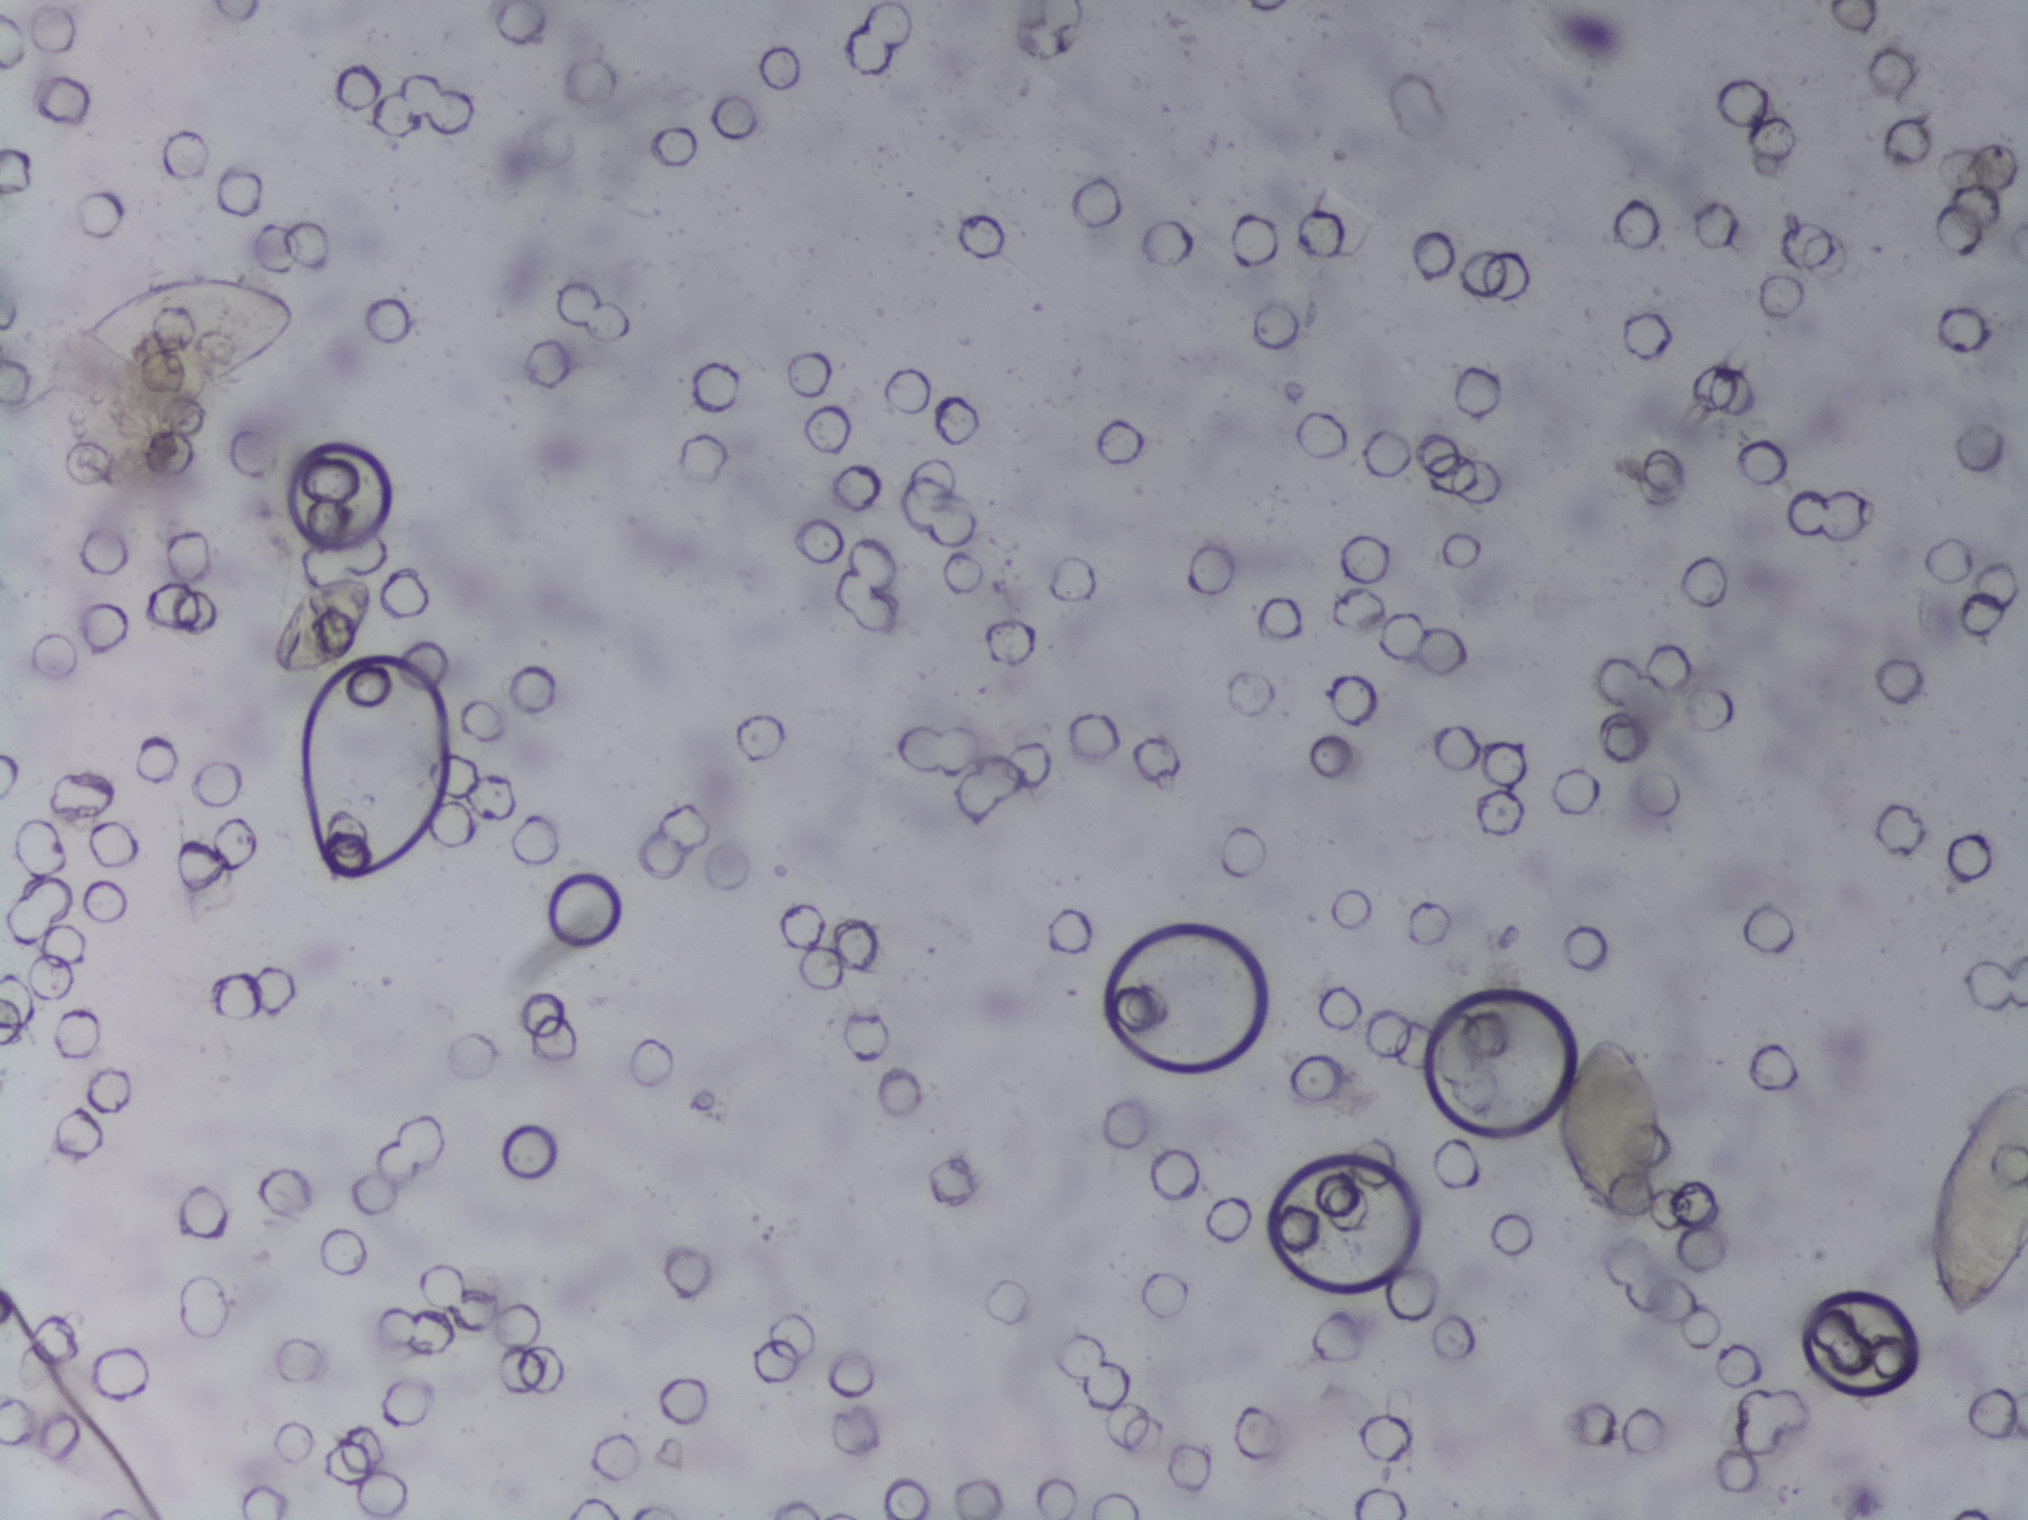
Urine filtration membrane under a 4× objective, photographed by an automated digital microscope.
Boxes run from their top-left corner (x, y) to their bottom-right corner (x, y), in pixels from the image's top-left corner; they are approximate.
Schistosoma eggs are outlined in four areas of this image, listed from left to right: (81, 272) to (301, 402); (268, 572) to (375, 682); (1552, 1032) to (1663, 1230); (1929, 1079) to (2027, 1317) (reaching the right edge of the frame). Eggs that touch can end up inside the same outlined area. A marked egg may occasionally be S. mansoni rather than S. haematobium.